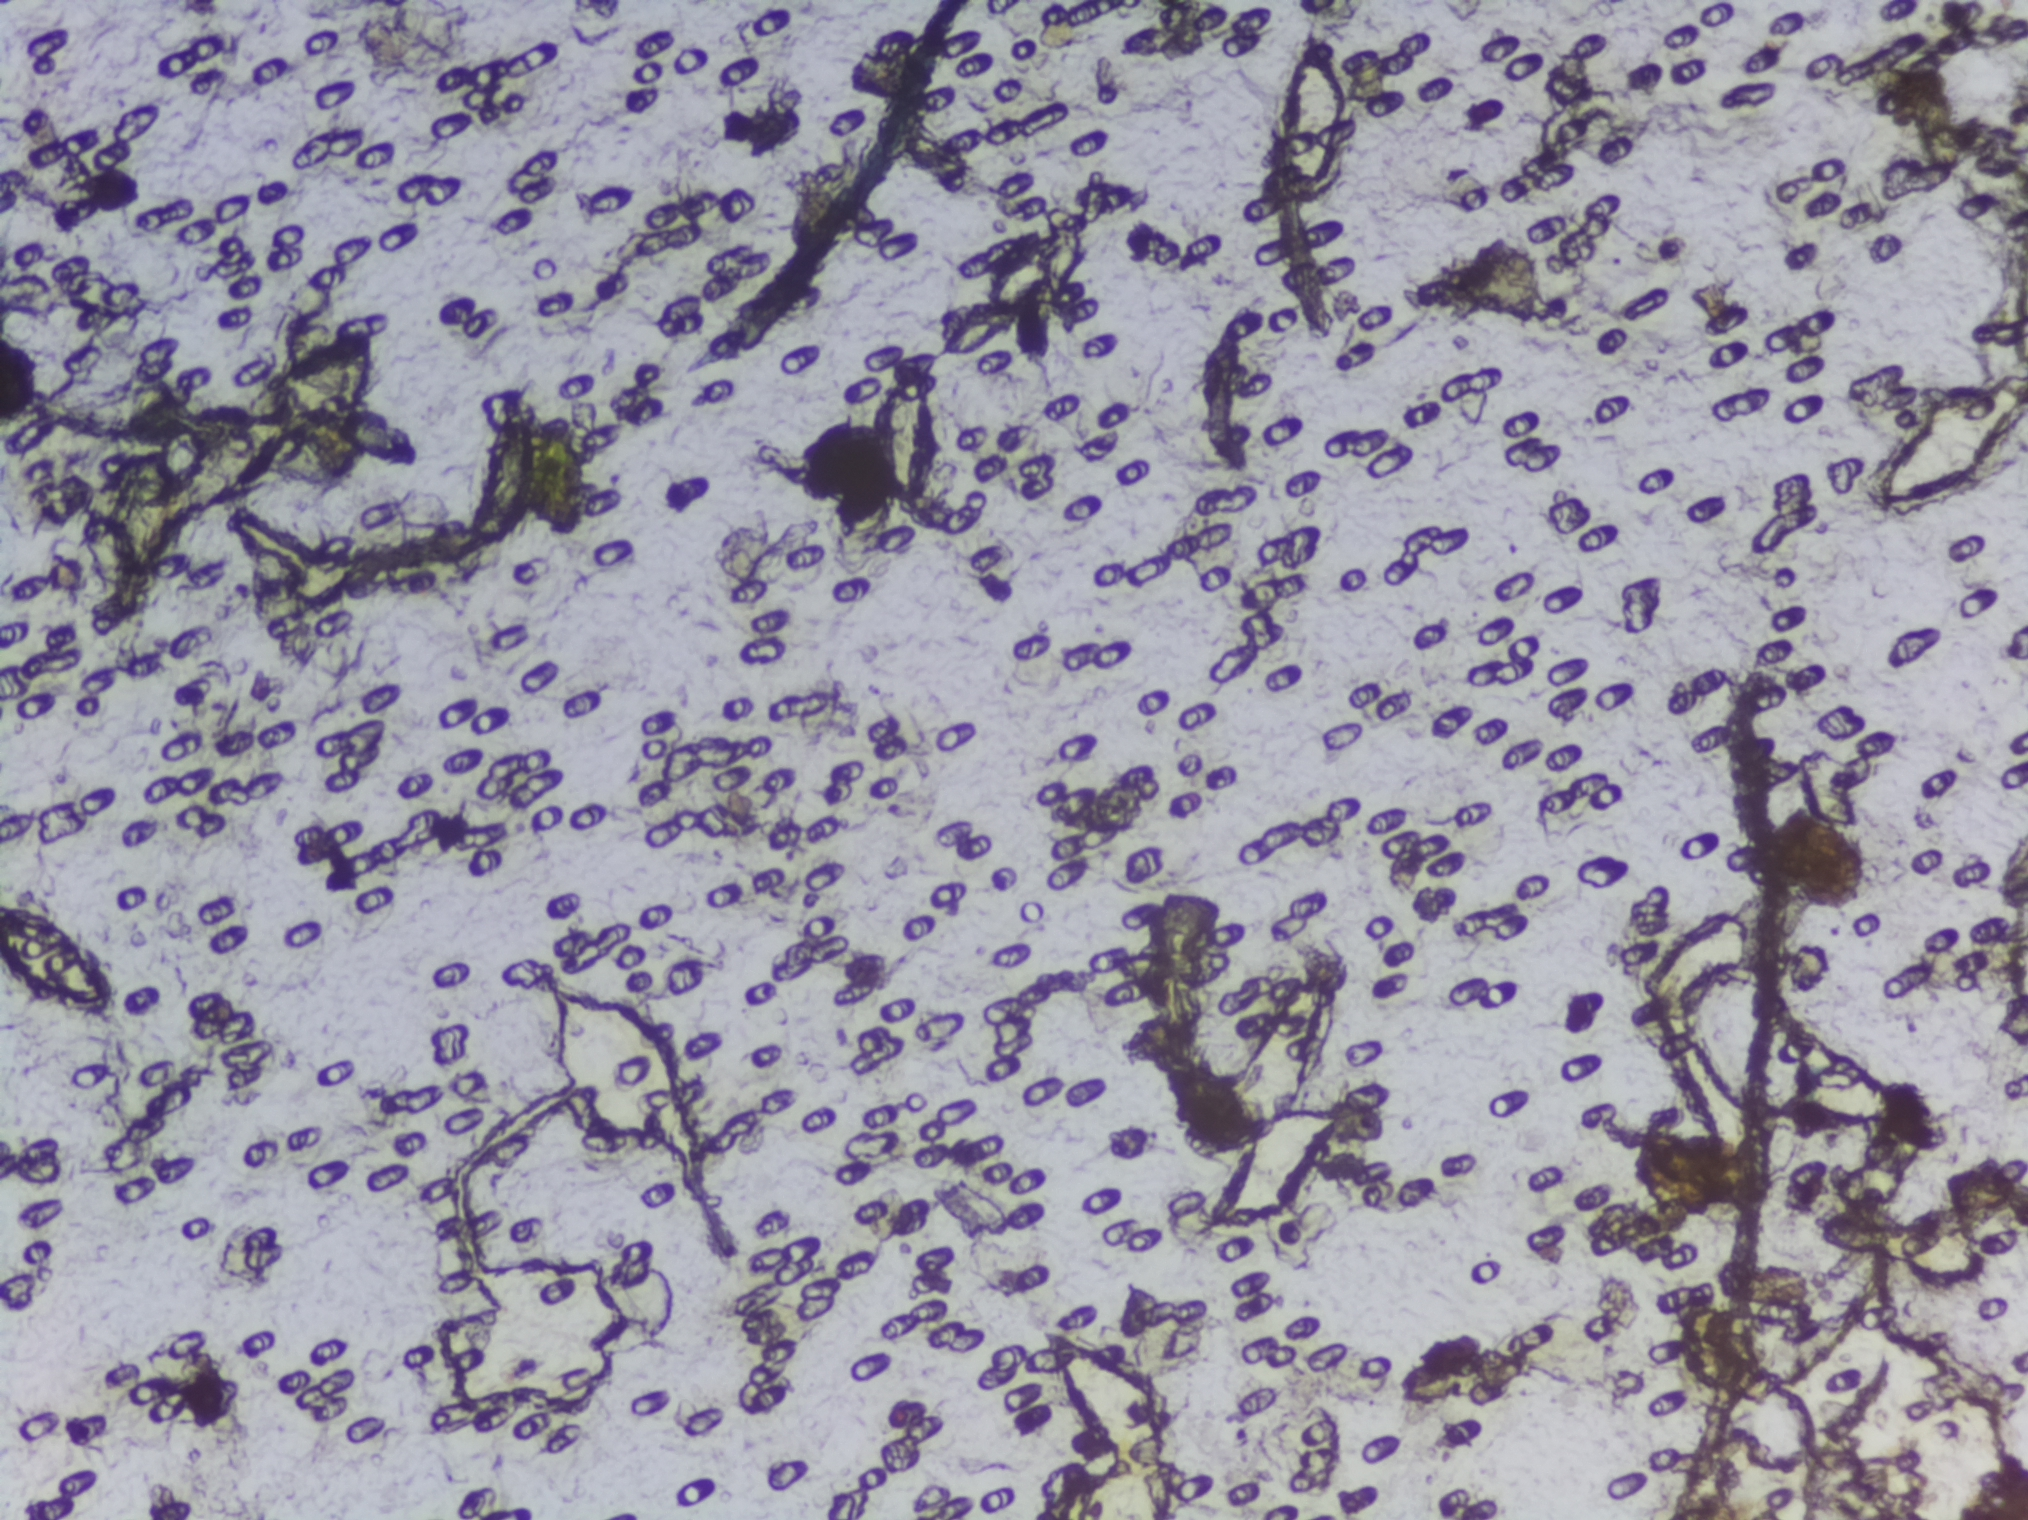
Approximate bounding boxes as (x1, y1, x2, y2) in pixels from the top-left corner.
Outlined Schistosoma egg areas:
1. (0, 896, 142, 1018) (reaching the left edge of the frame)
Eggs that touch can end up inside the same outlined area.
One field of view of a urine filter membrane, 4× objective, 2028 × 1520 pixels.